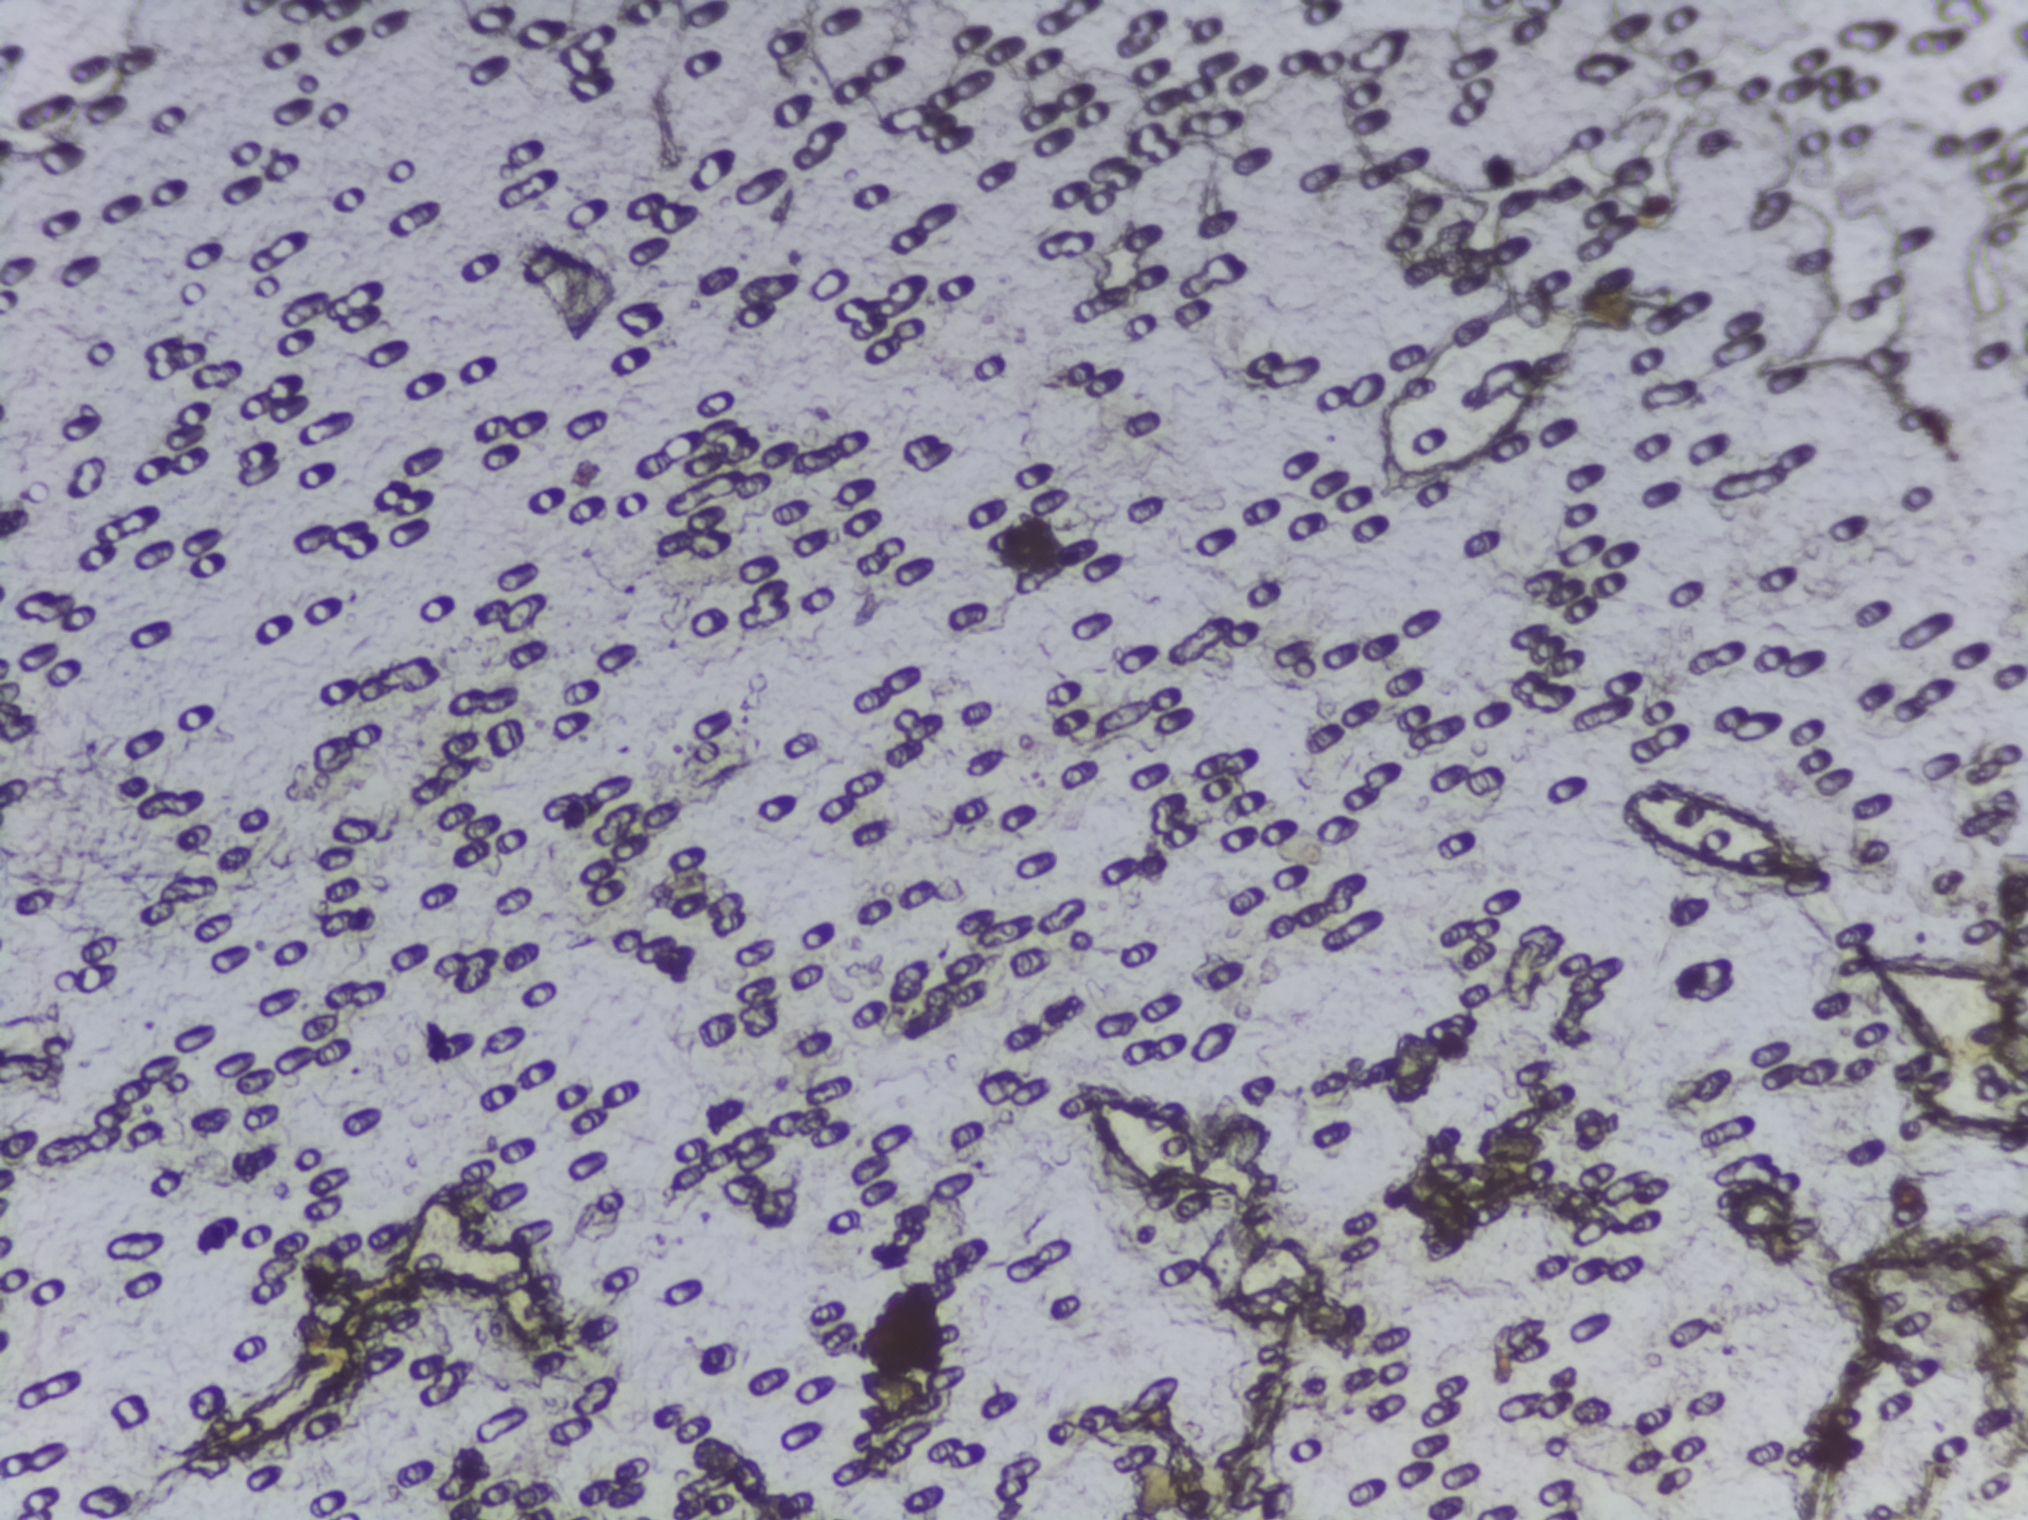
Microscope photograph (4× objective) of a membrane that a urine sample was filtered through.
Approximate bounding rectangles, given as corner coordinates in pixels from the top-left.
No Schistosoma egg is outlined in this image's expert annotation.